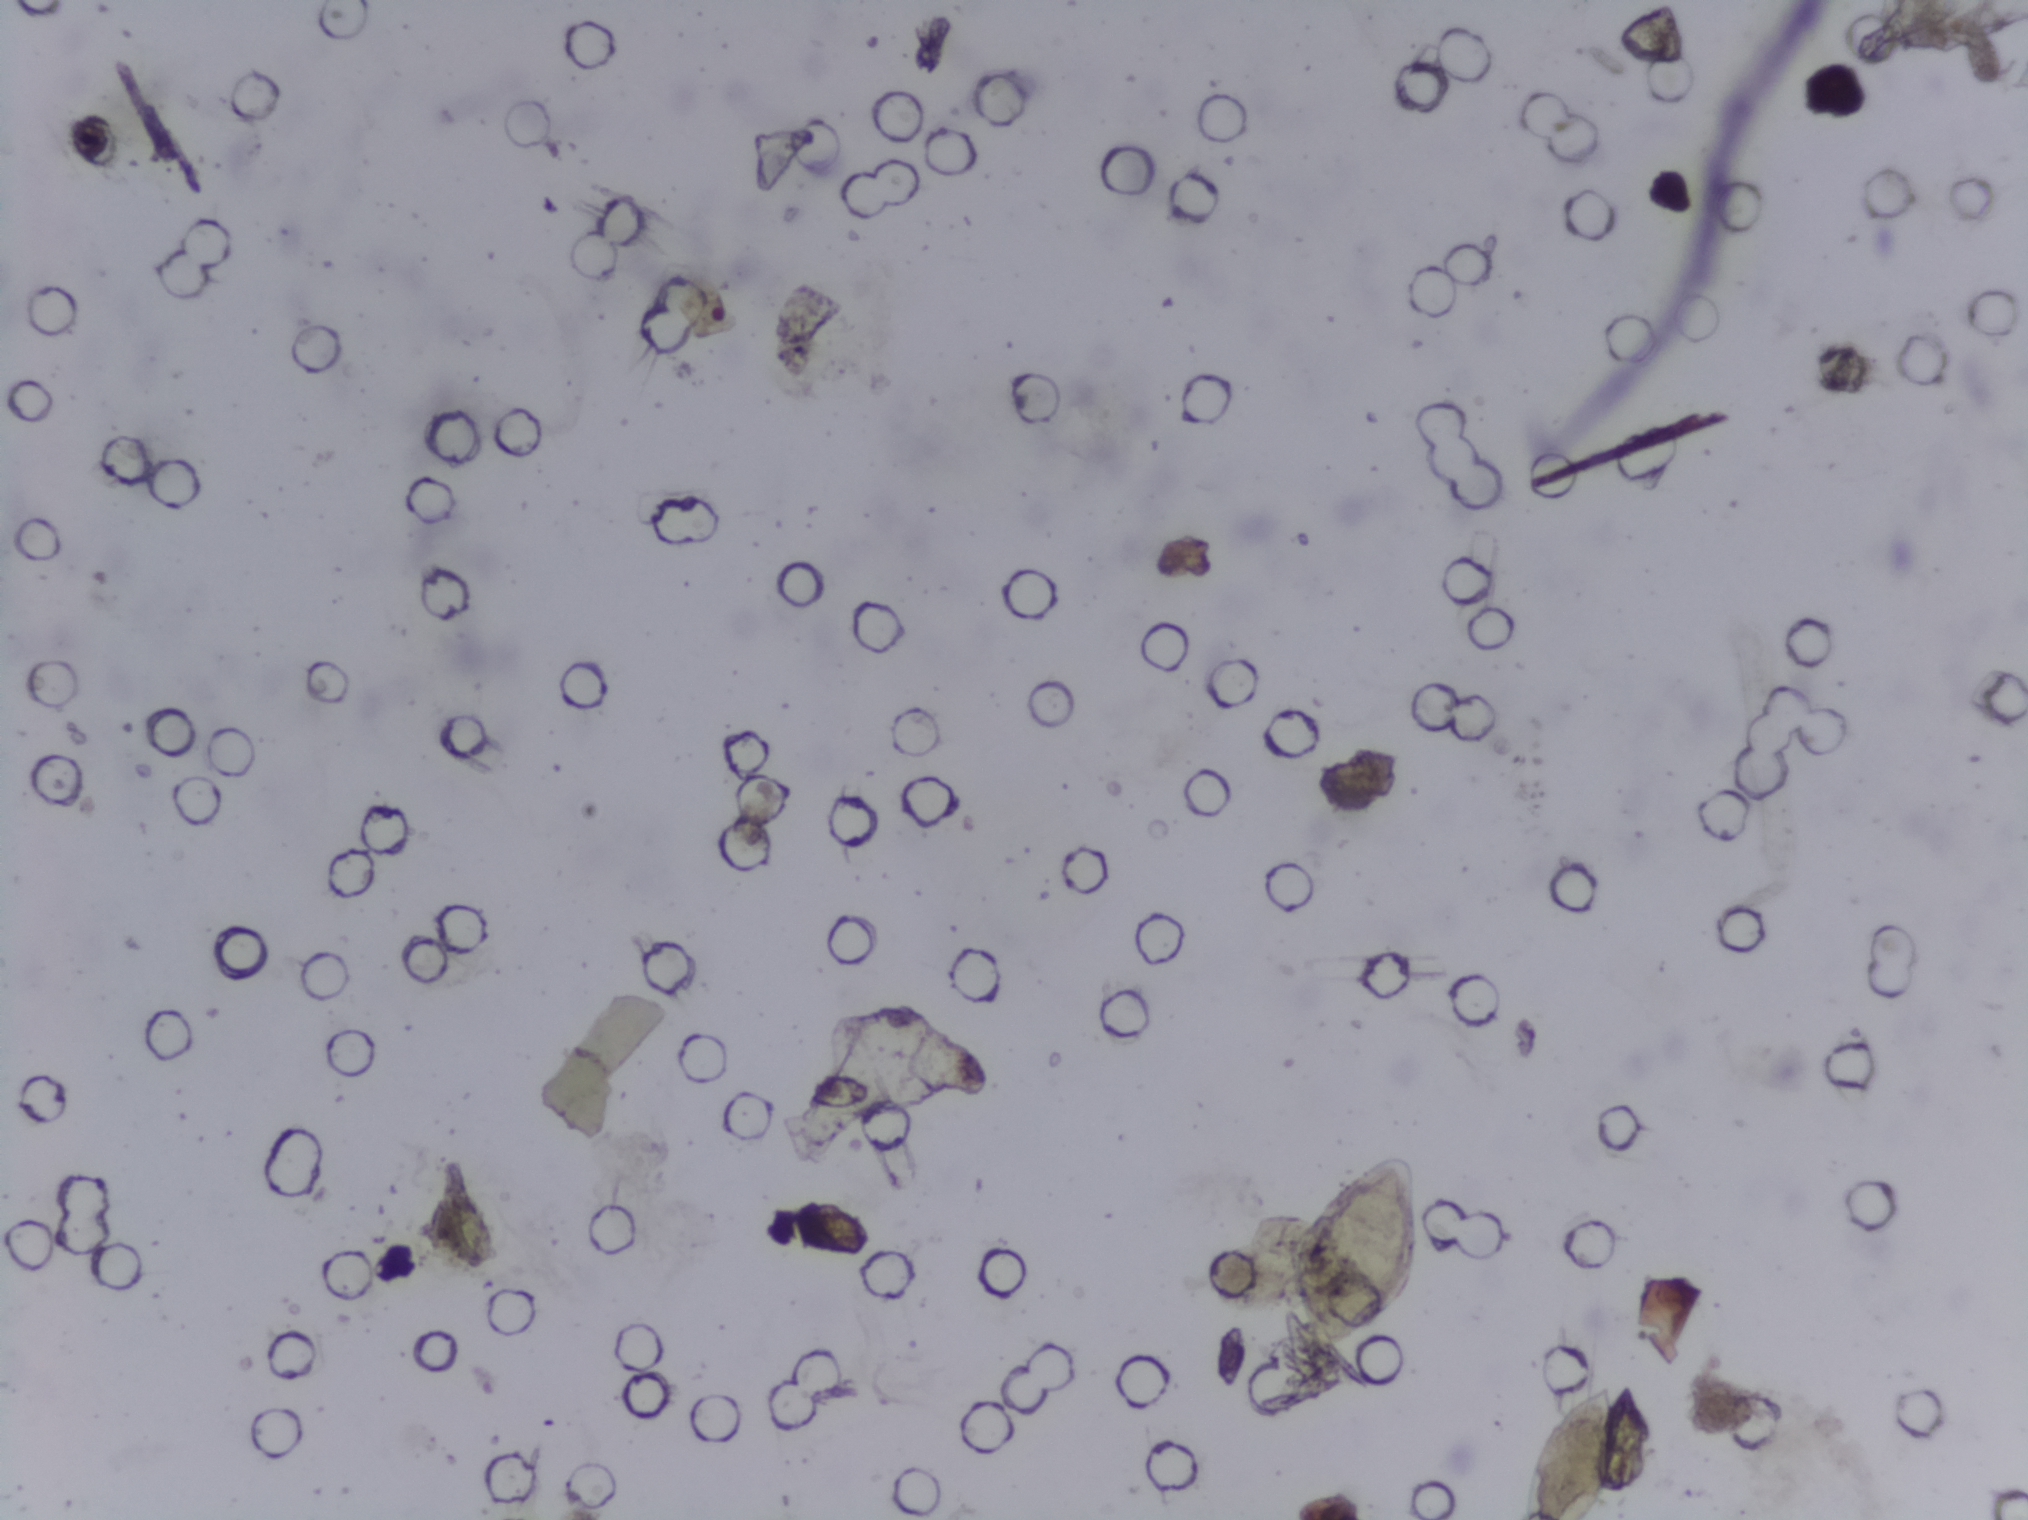
Microscope photograph (4× objective) of a membrane that a urine sample was filtered through.
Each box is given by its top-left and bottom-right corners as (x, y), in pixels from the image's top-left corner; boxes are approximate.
Schistosoma eggs are outlined in the expert annotation at top-left (1293, 1153), bottom-right (1417, 1346) and top-left (1522, 1386), bottom-right (1621, 1519) (reaching the bottom edge of the frame). An outlined area can hold more than one egg.